One field of view of a urine filter membrane, 4× objective, 2028 × 1520 pixels.
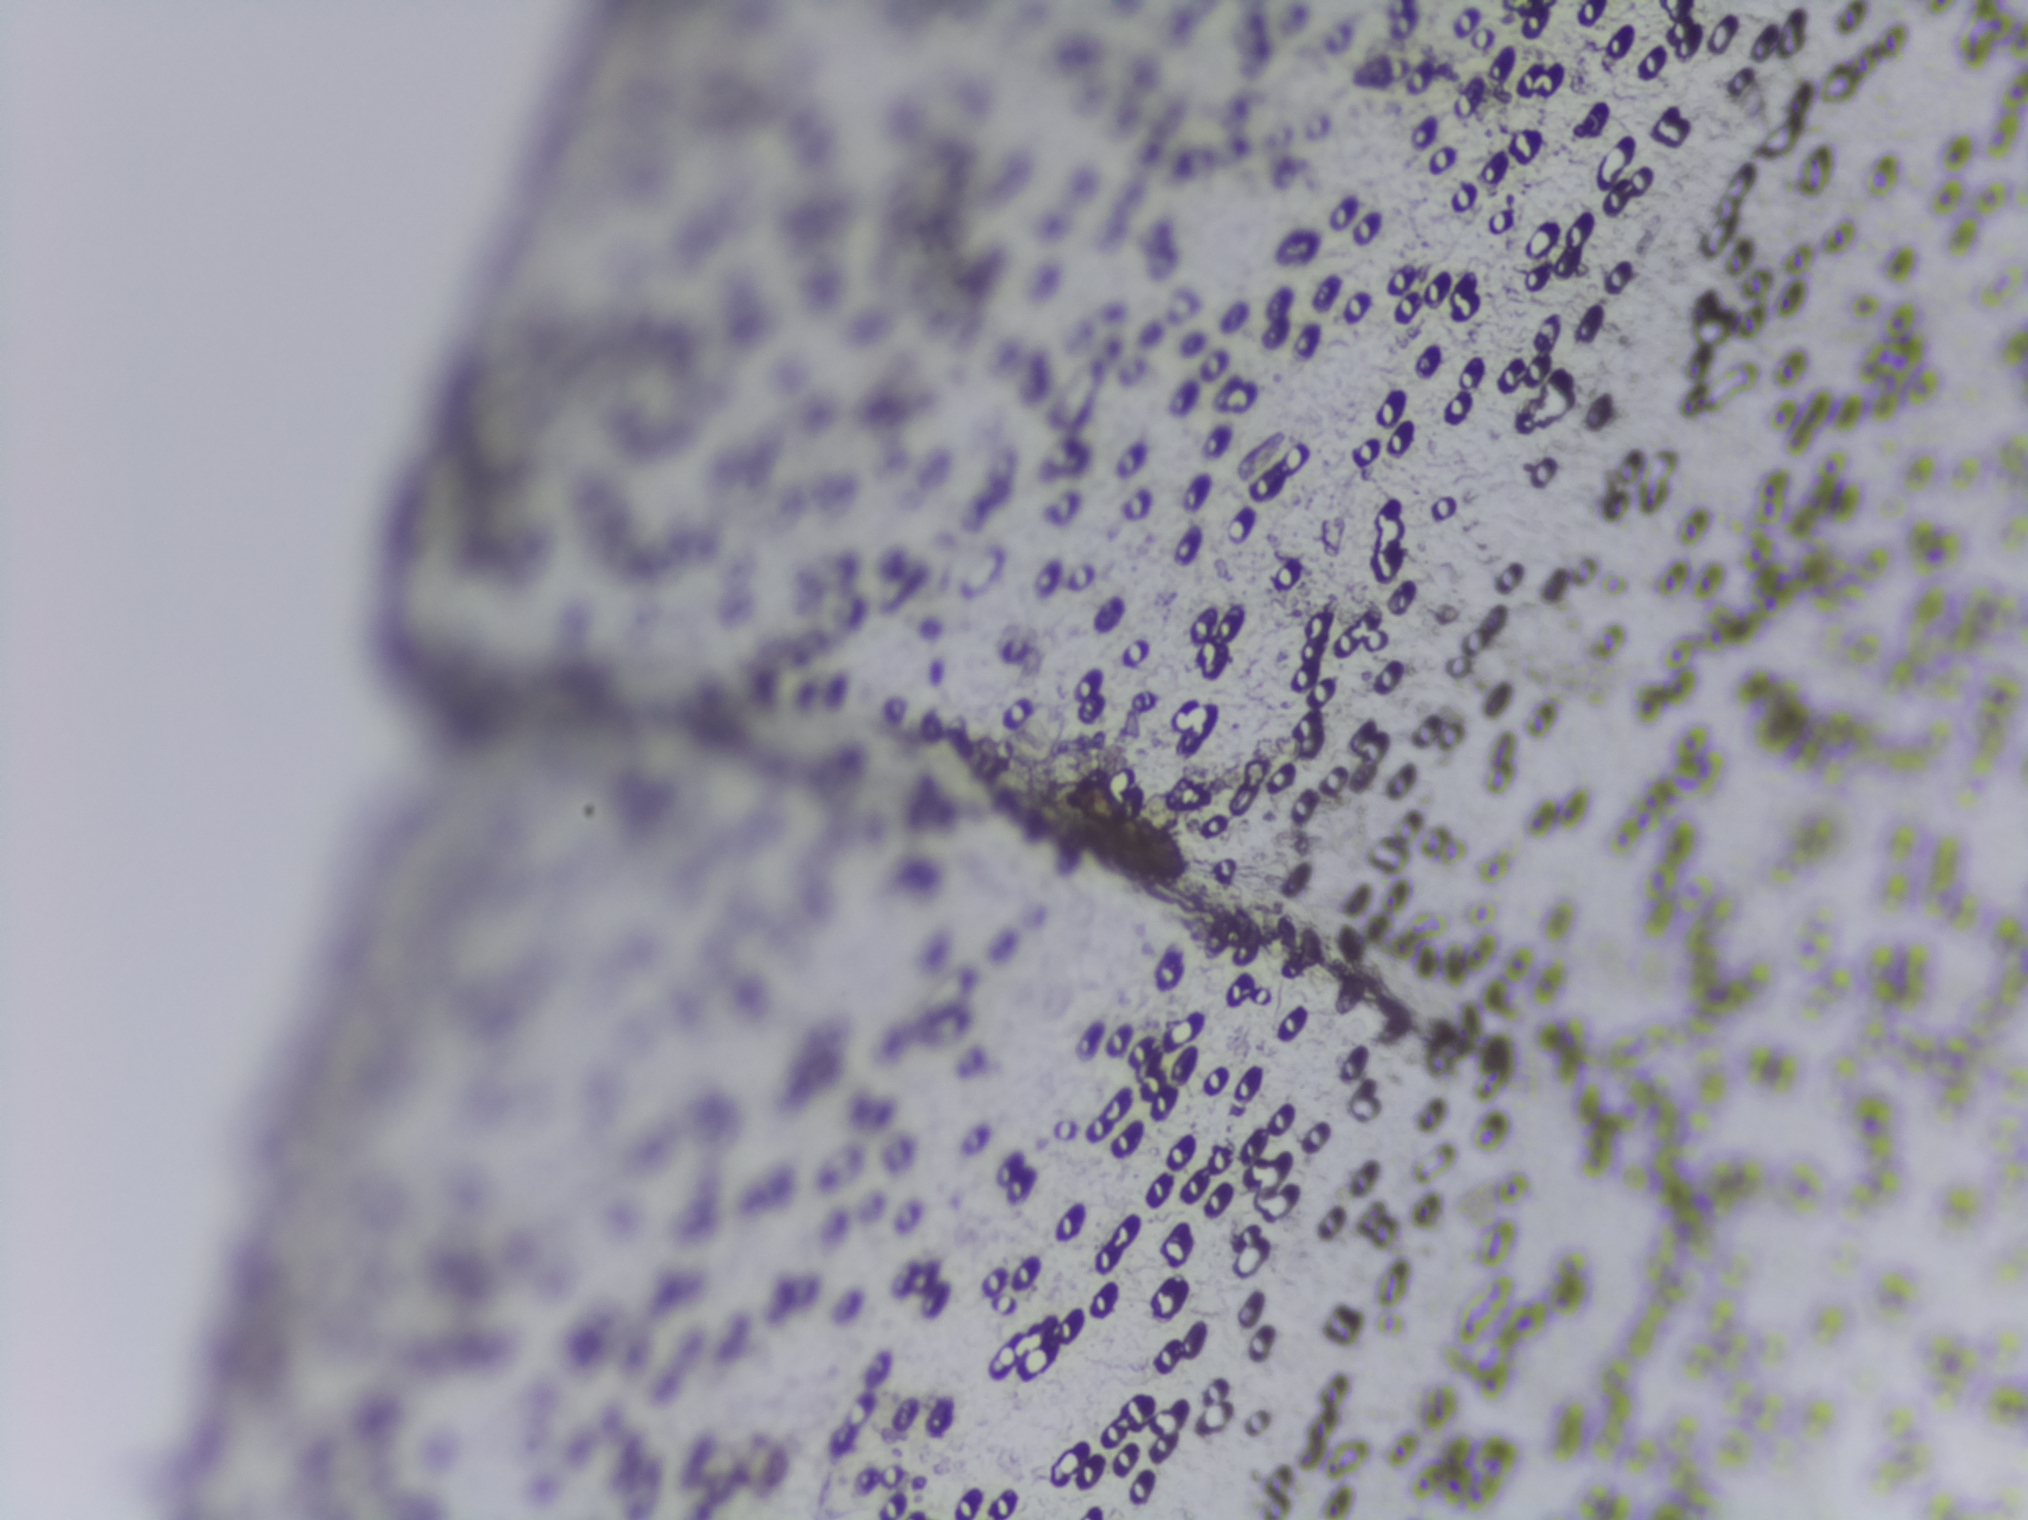
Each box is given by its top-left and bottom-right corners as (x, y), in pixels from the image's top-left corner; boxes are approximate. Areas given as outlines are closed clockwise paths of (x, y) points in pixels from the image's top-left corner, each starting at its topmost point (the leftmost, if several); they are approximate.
The expert annotation marks no Schistosoma egg in this field of view.